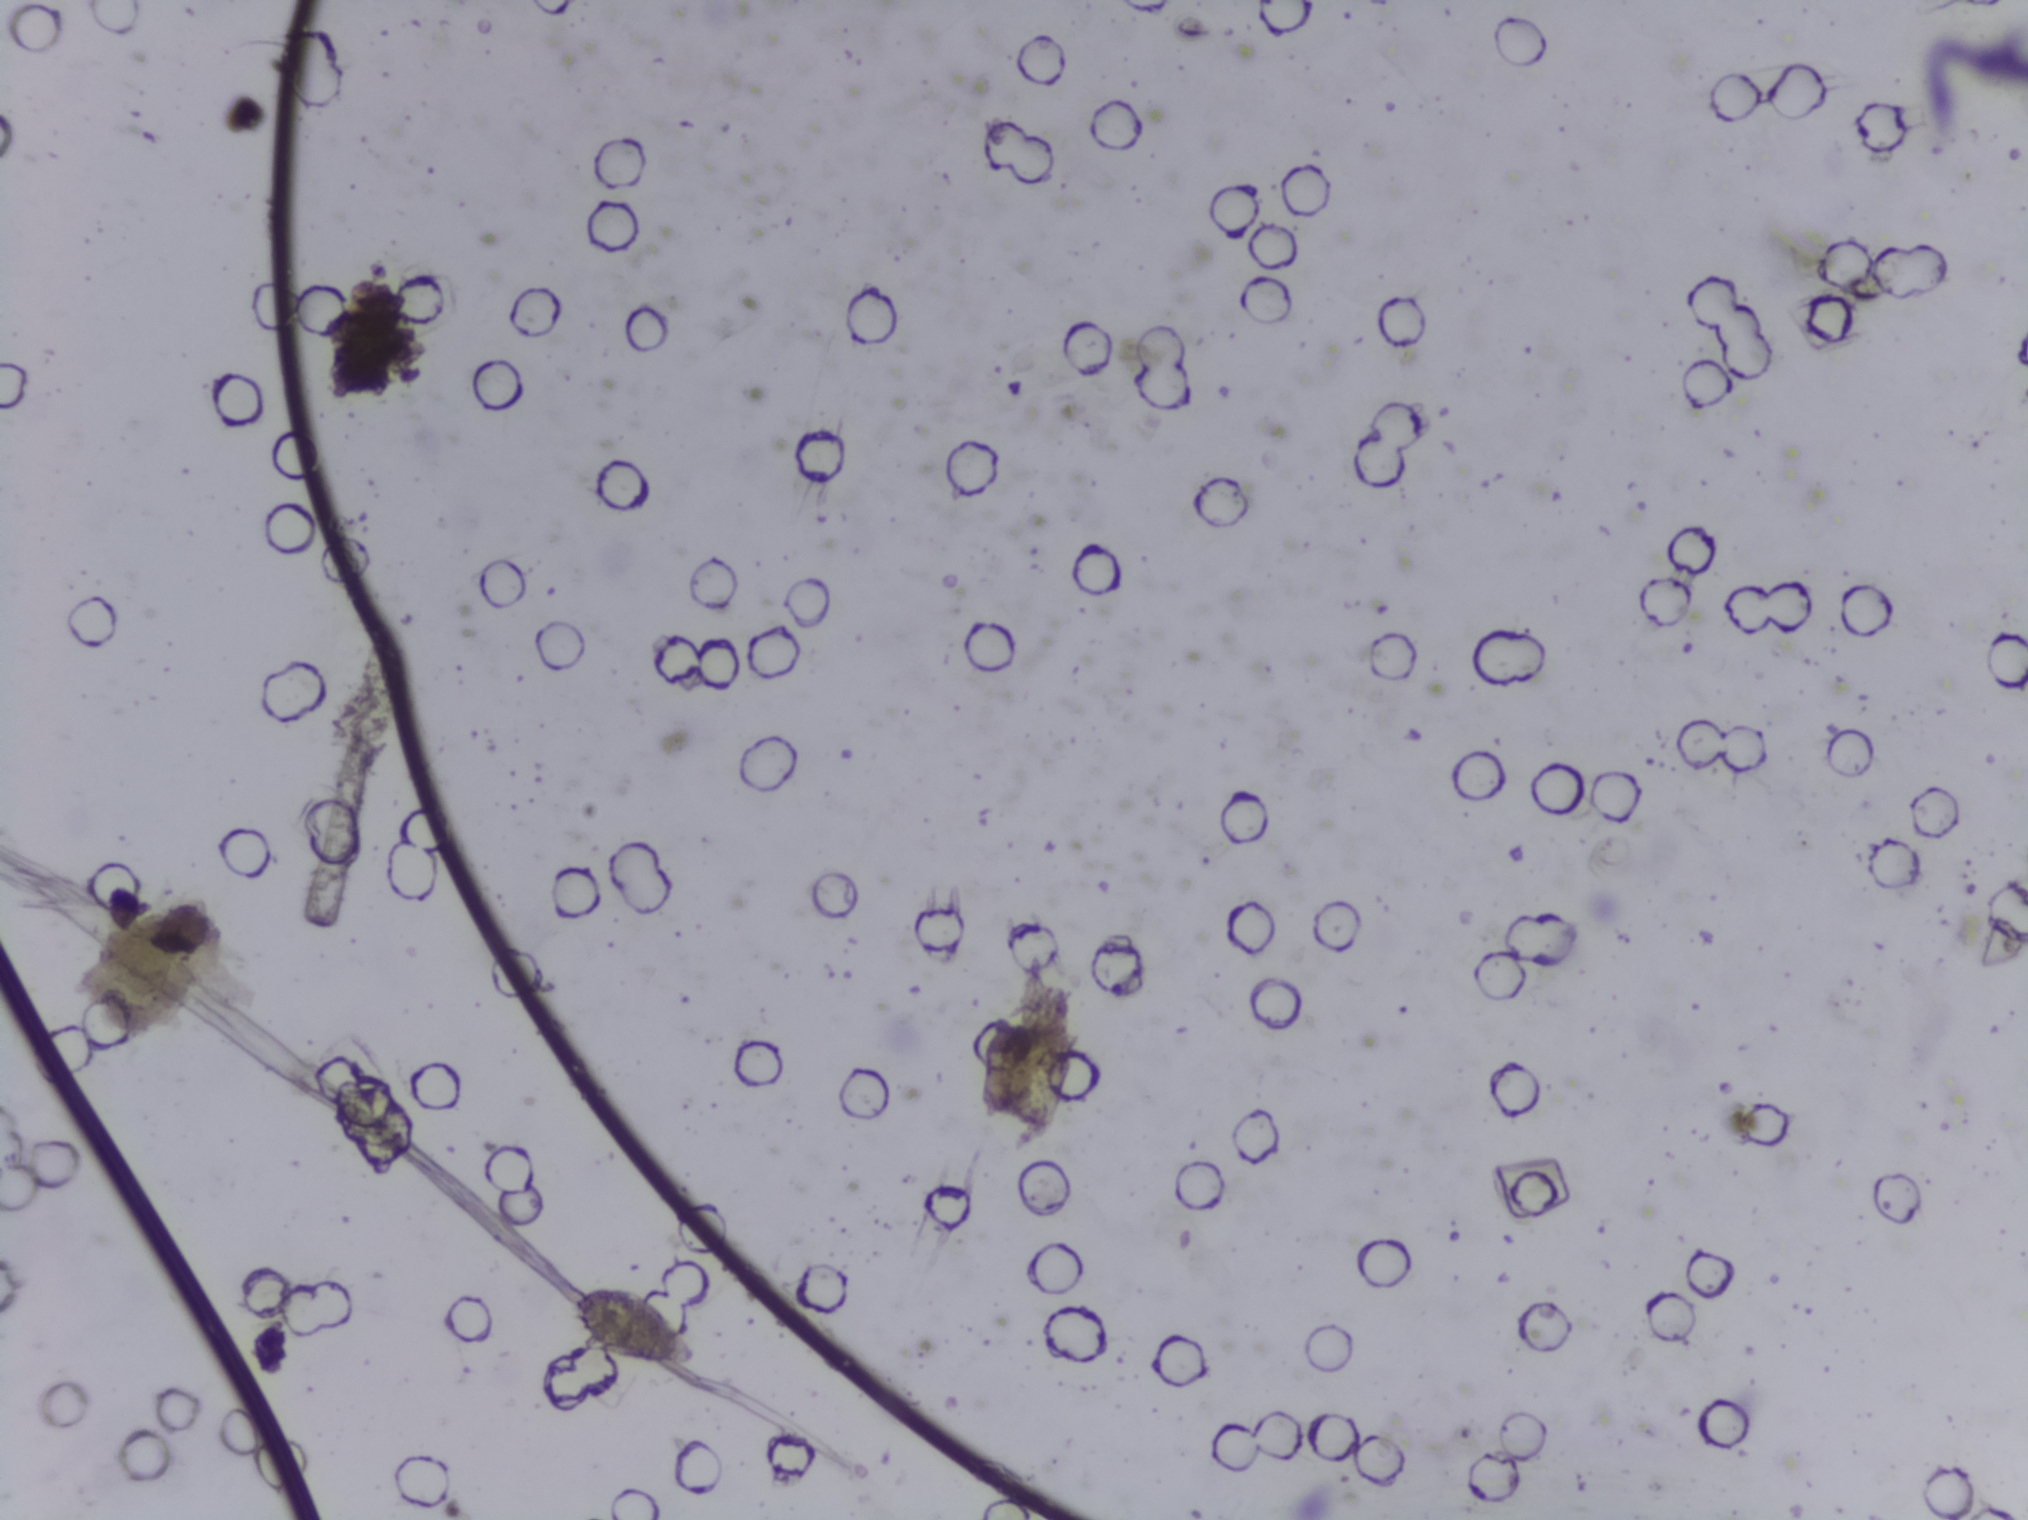
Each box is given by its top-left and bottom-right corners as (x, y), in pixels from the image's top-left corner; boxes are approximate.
Outlined Schistosoma egg areas:
1. top-left (564, 1287), bottom-right (700, 1373)
Eggs that touch can end up inside the same outlined area.
Microscope photograph (4× objective) of a membrane that a urine sample was filtered through. The image covers about 1.5 × 1.1 mm of the membrane.